Photograph from an automated digital microscope: urine filter membrane, 4× objective.
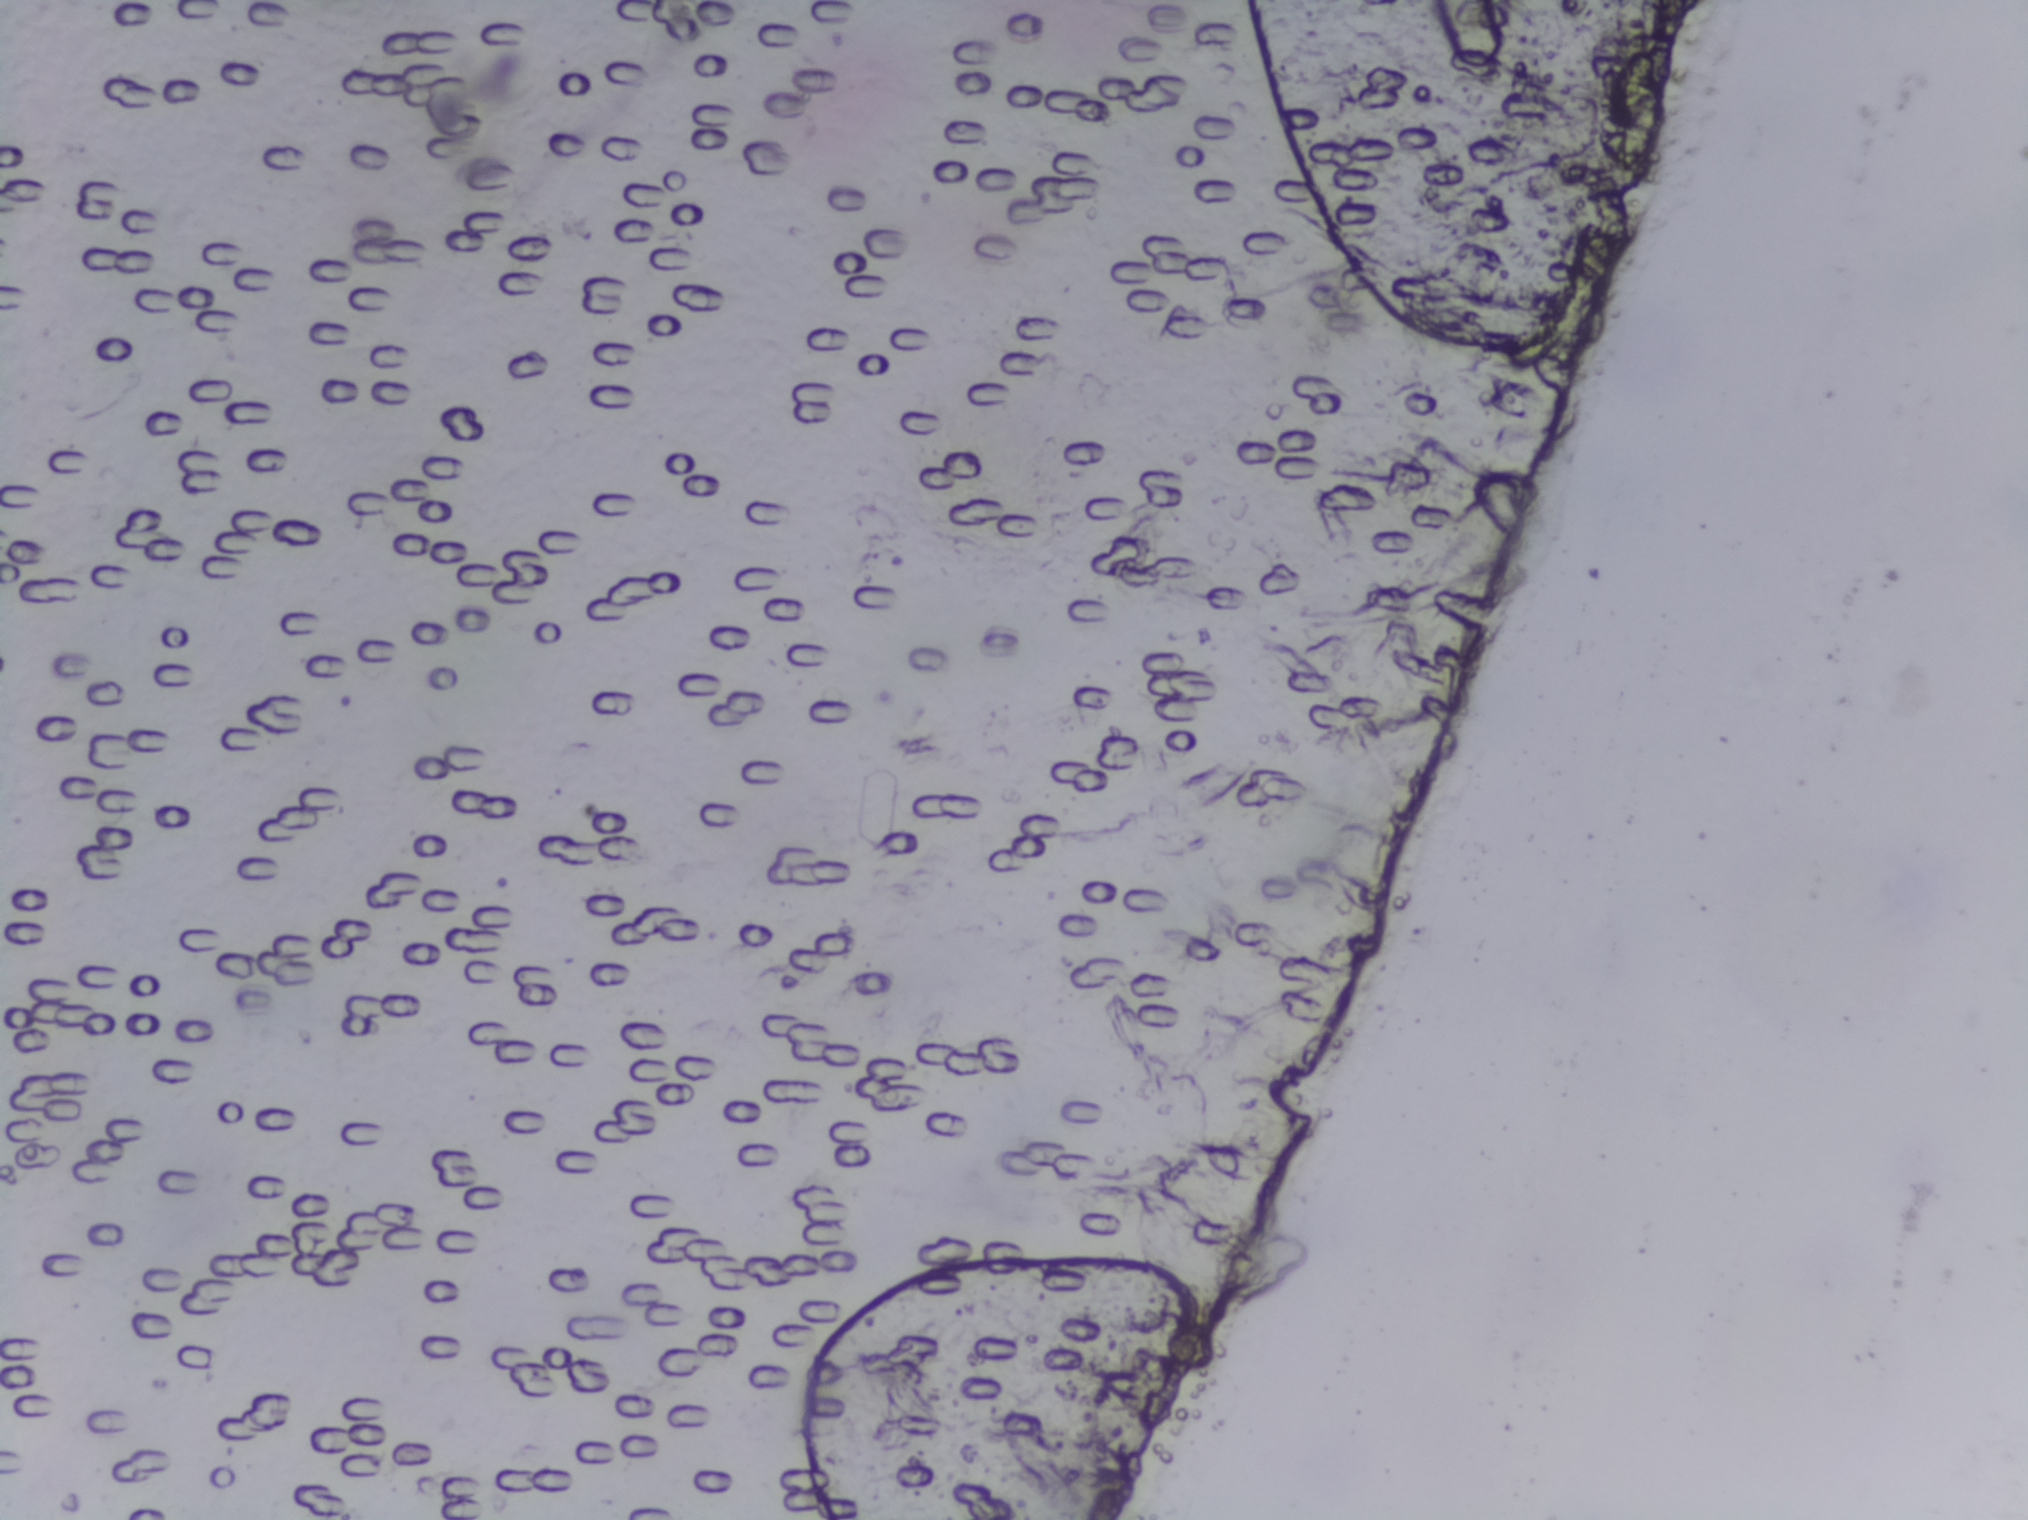
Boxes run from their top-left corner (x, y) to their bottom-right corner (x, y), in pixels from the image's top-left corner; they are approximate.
No area of this image was outlined as a Schistosoma egg.